Urine filter membrane photographed through a 4× microscope objective.
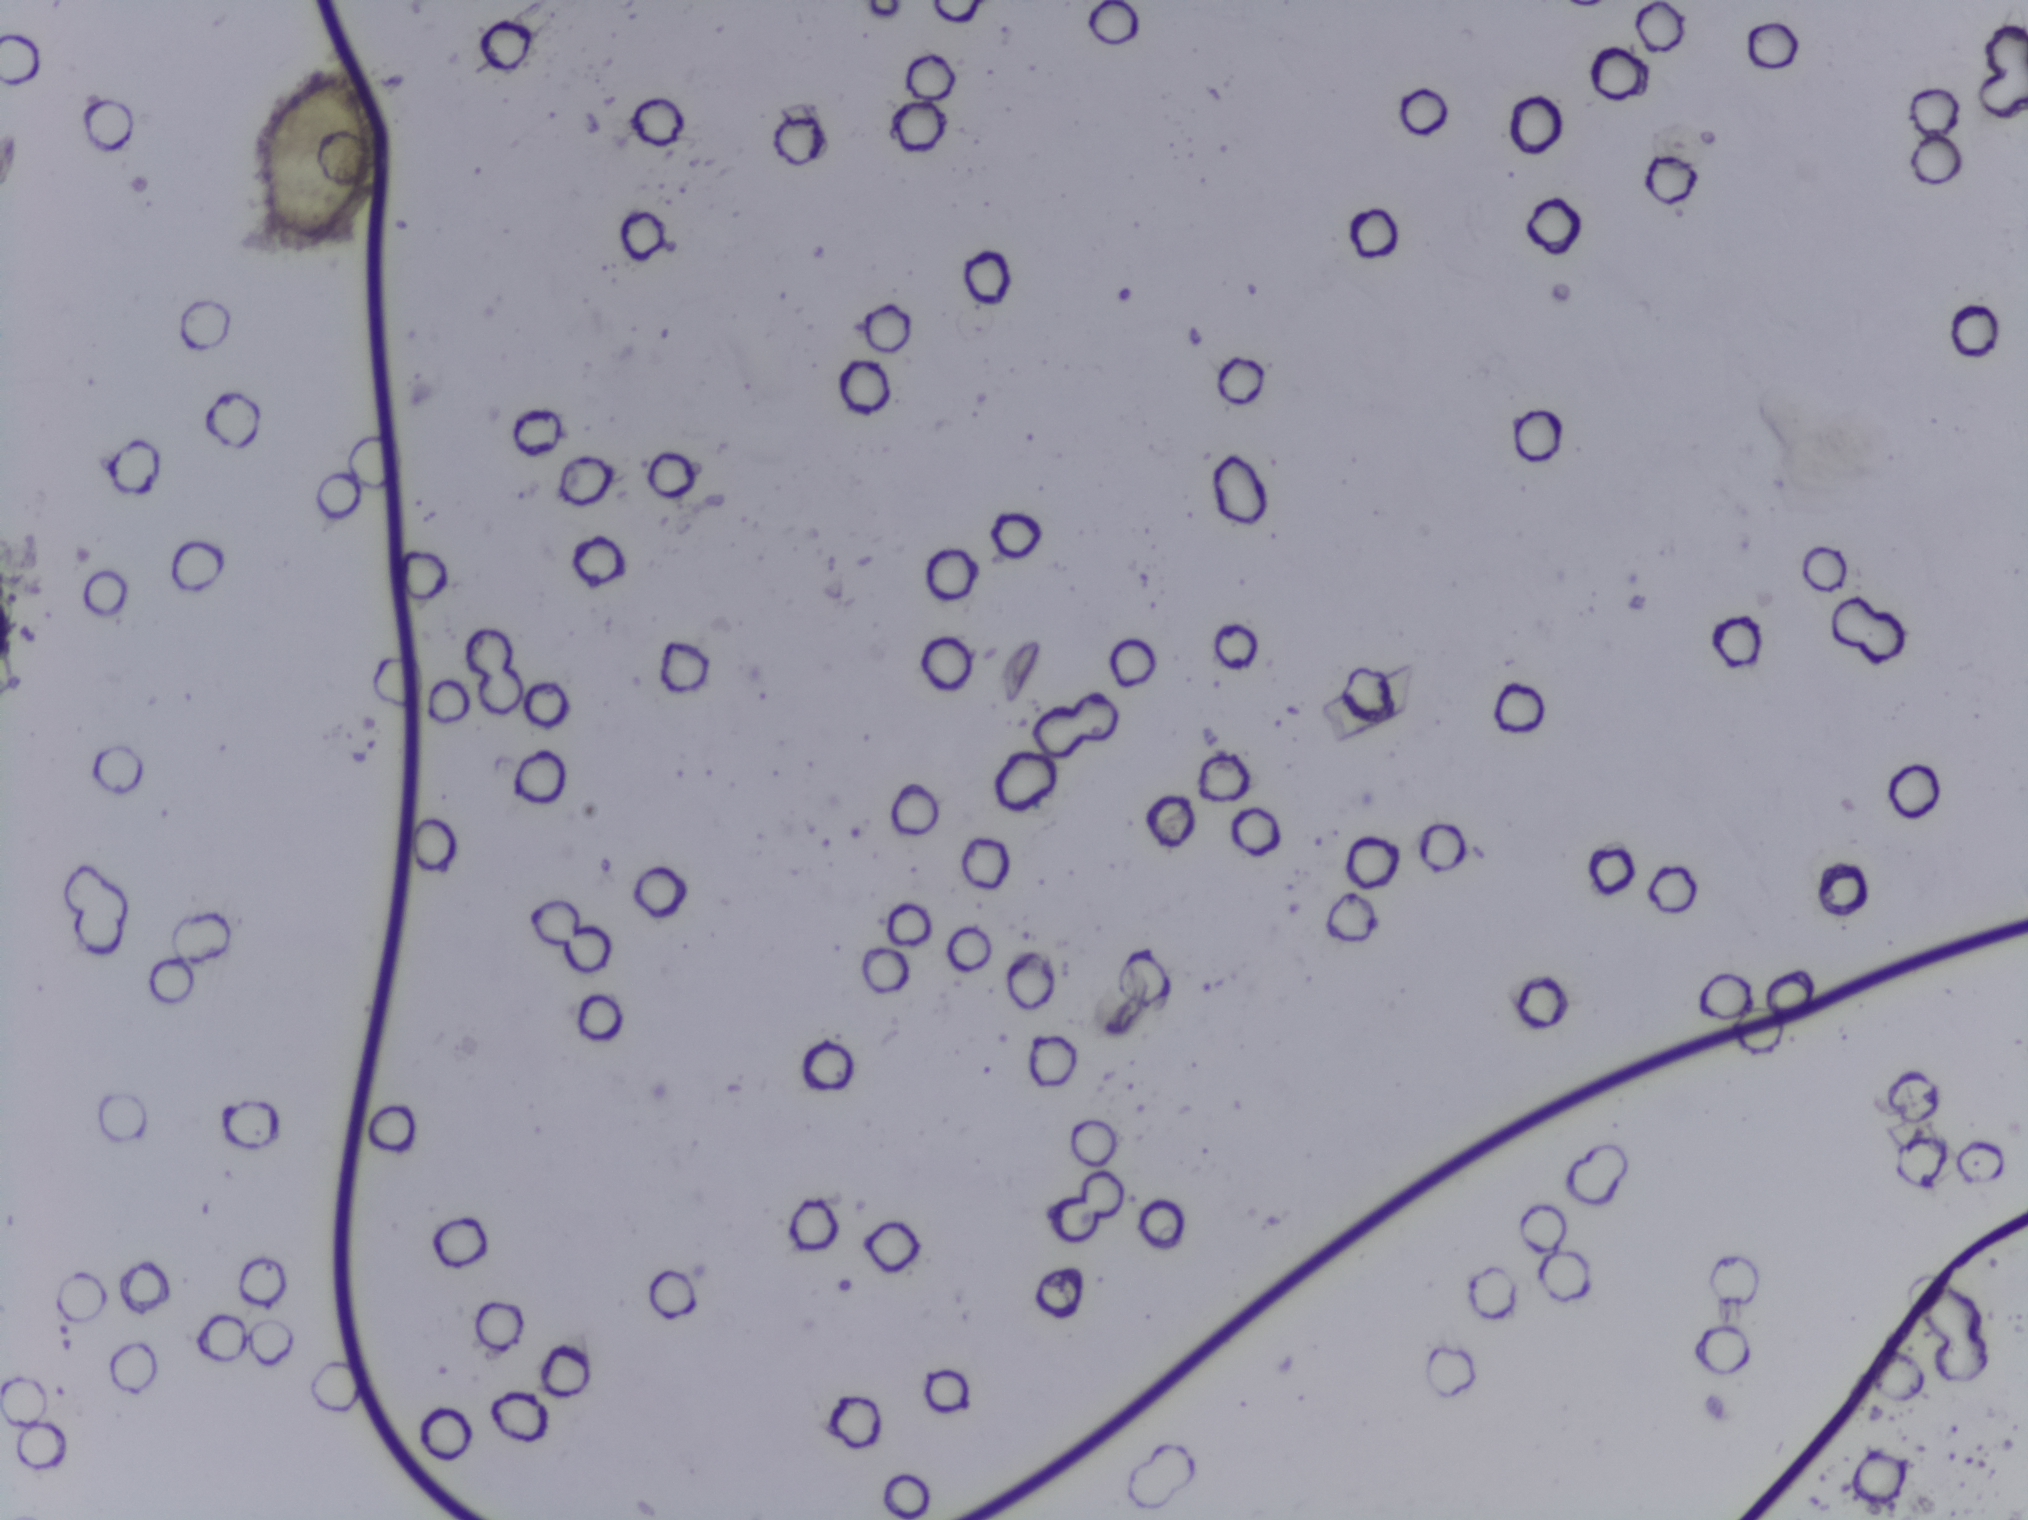
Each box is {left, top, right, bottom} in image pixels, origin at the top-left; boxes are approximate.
One area of this image is outlined as Schistosoma eggs: {259, 72, 375, 251}. About 0.5% of the image's pixels are marked (the marked pixels themselves, not the box around them). An outlined area can hold more than one egg.